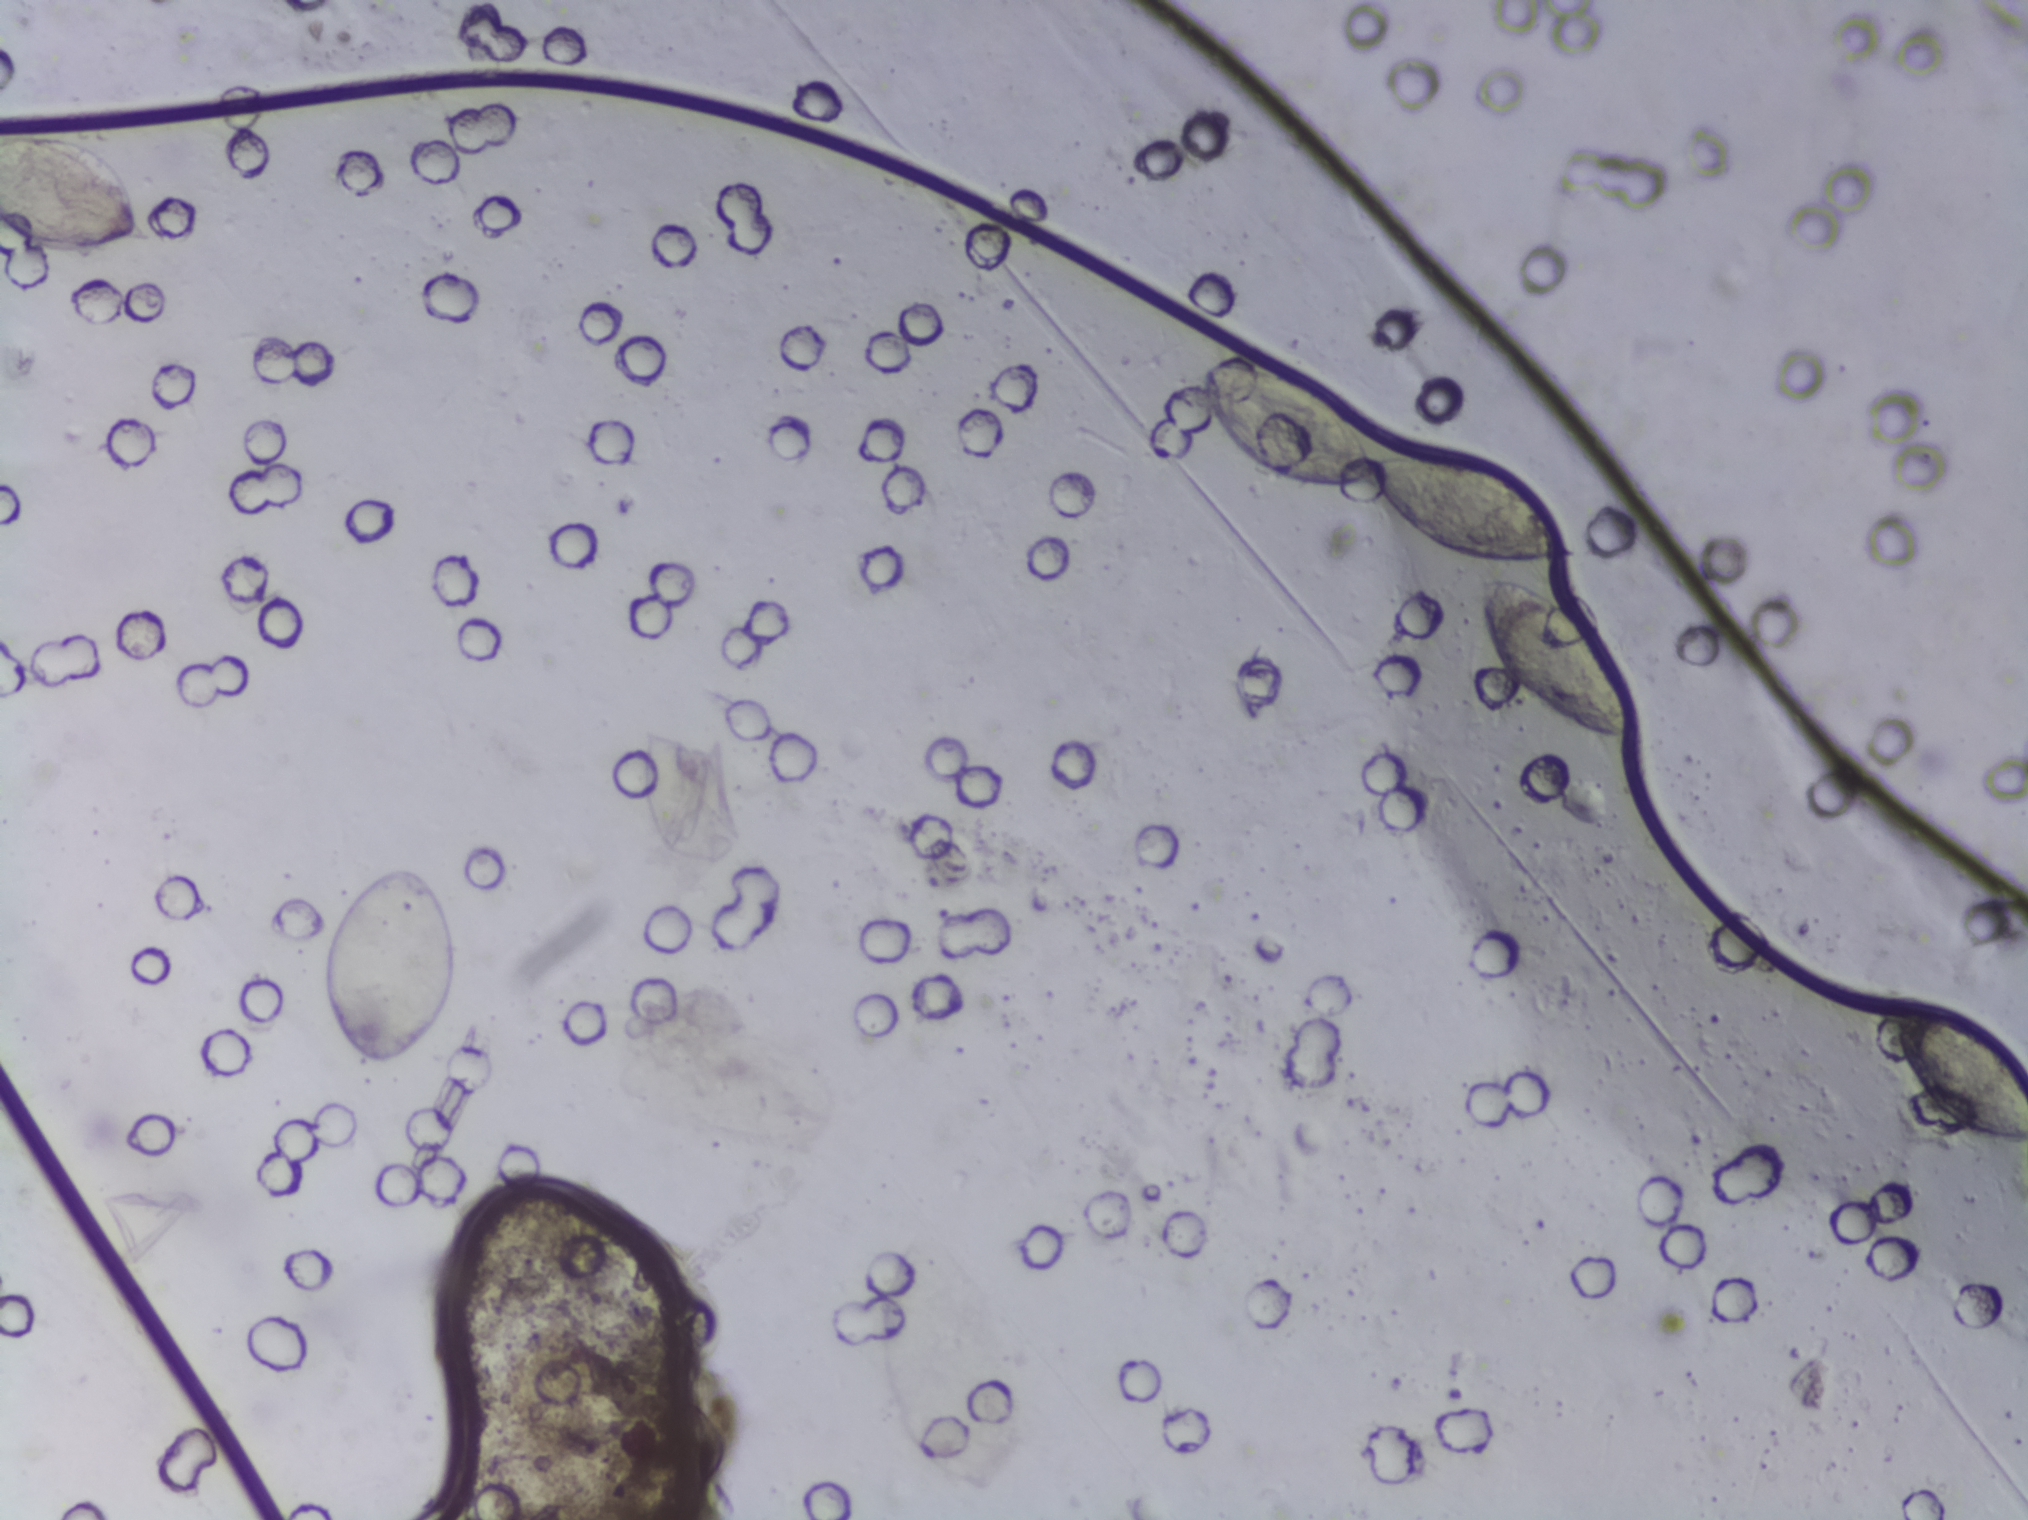
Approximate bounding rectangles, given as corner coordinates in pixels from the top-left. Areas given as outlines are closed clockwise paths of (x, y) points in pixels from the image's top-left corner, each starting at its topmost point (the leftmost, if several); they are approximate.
The expert annotation outlines Schistosoma eggs in six areas, left to right: box (x1=0, y1=128, x2=163, y2=257) (reaching the left edge of the frame); box (x1=321, y1=857, x2=461, y2=1074); box (x1=635, y1=721, x2=744, y2=866); outline (1222, 354), (1257, 358), (1319, 385), (1357, 420), (1373, 456), (1393, 449), (1453, 452), (1525, 479), (1556, 512), (1578, 555), (1535, 565), (1455, 556), (1406, 532), (1375, 489), (1318, 490), (1257, 470), (1235, 452), (1203, 403), (1199, 366); box (x1=1477, y1=577, x2=1639, y2=744); box (x1=1885, y1=997, x2=2027, y2=1142) (reaching the right edge of the frame). An outlined area can hold more than one egg.
One field of view of a urine filter membrane, 4× objective, 2028 × 1520 pixels.